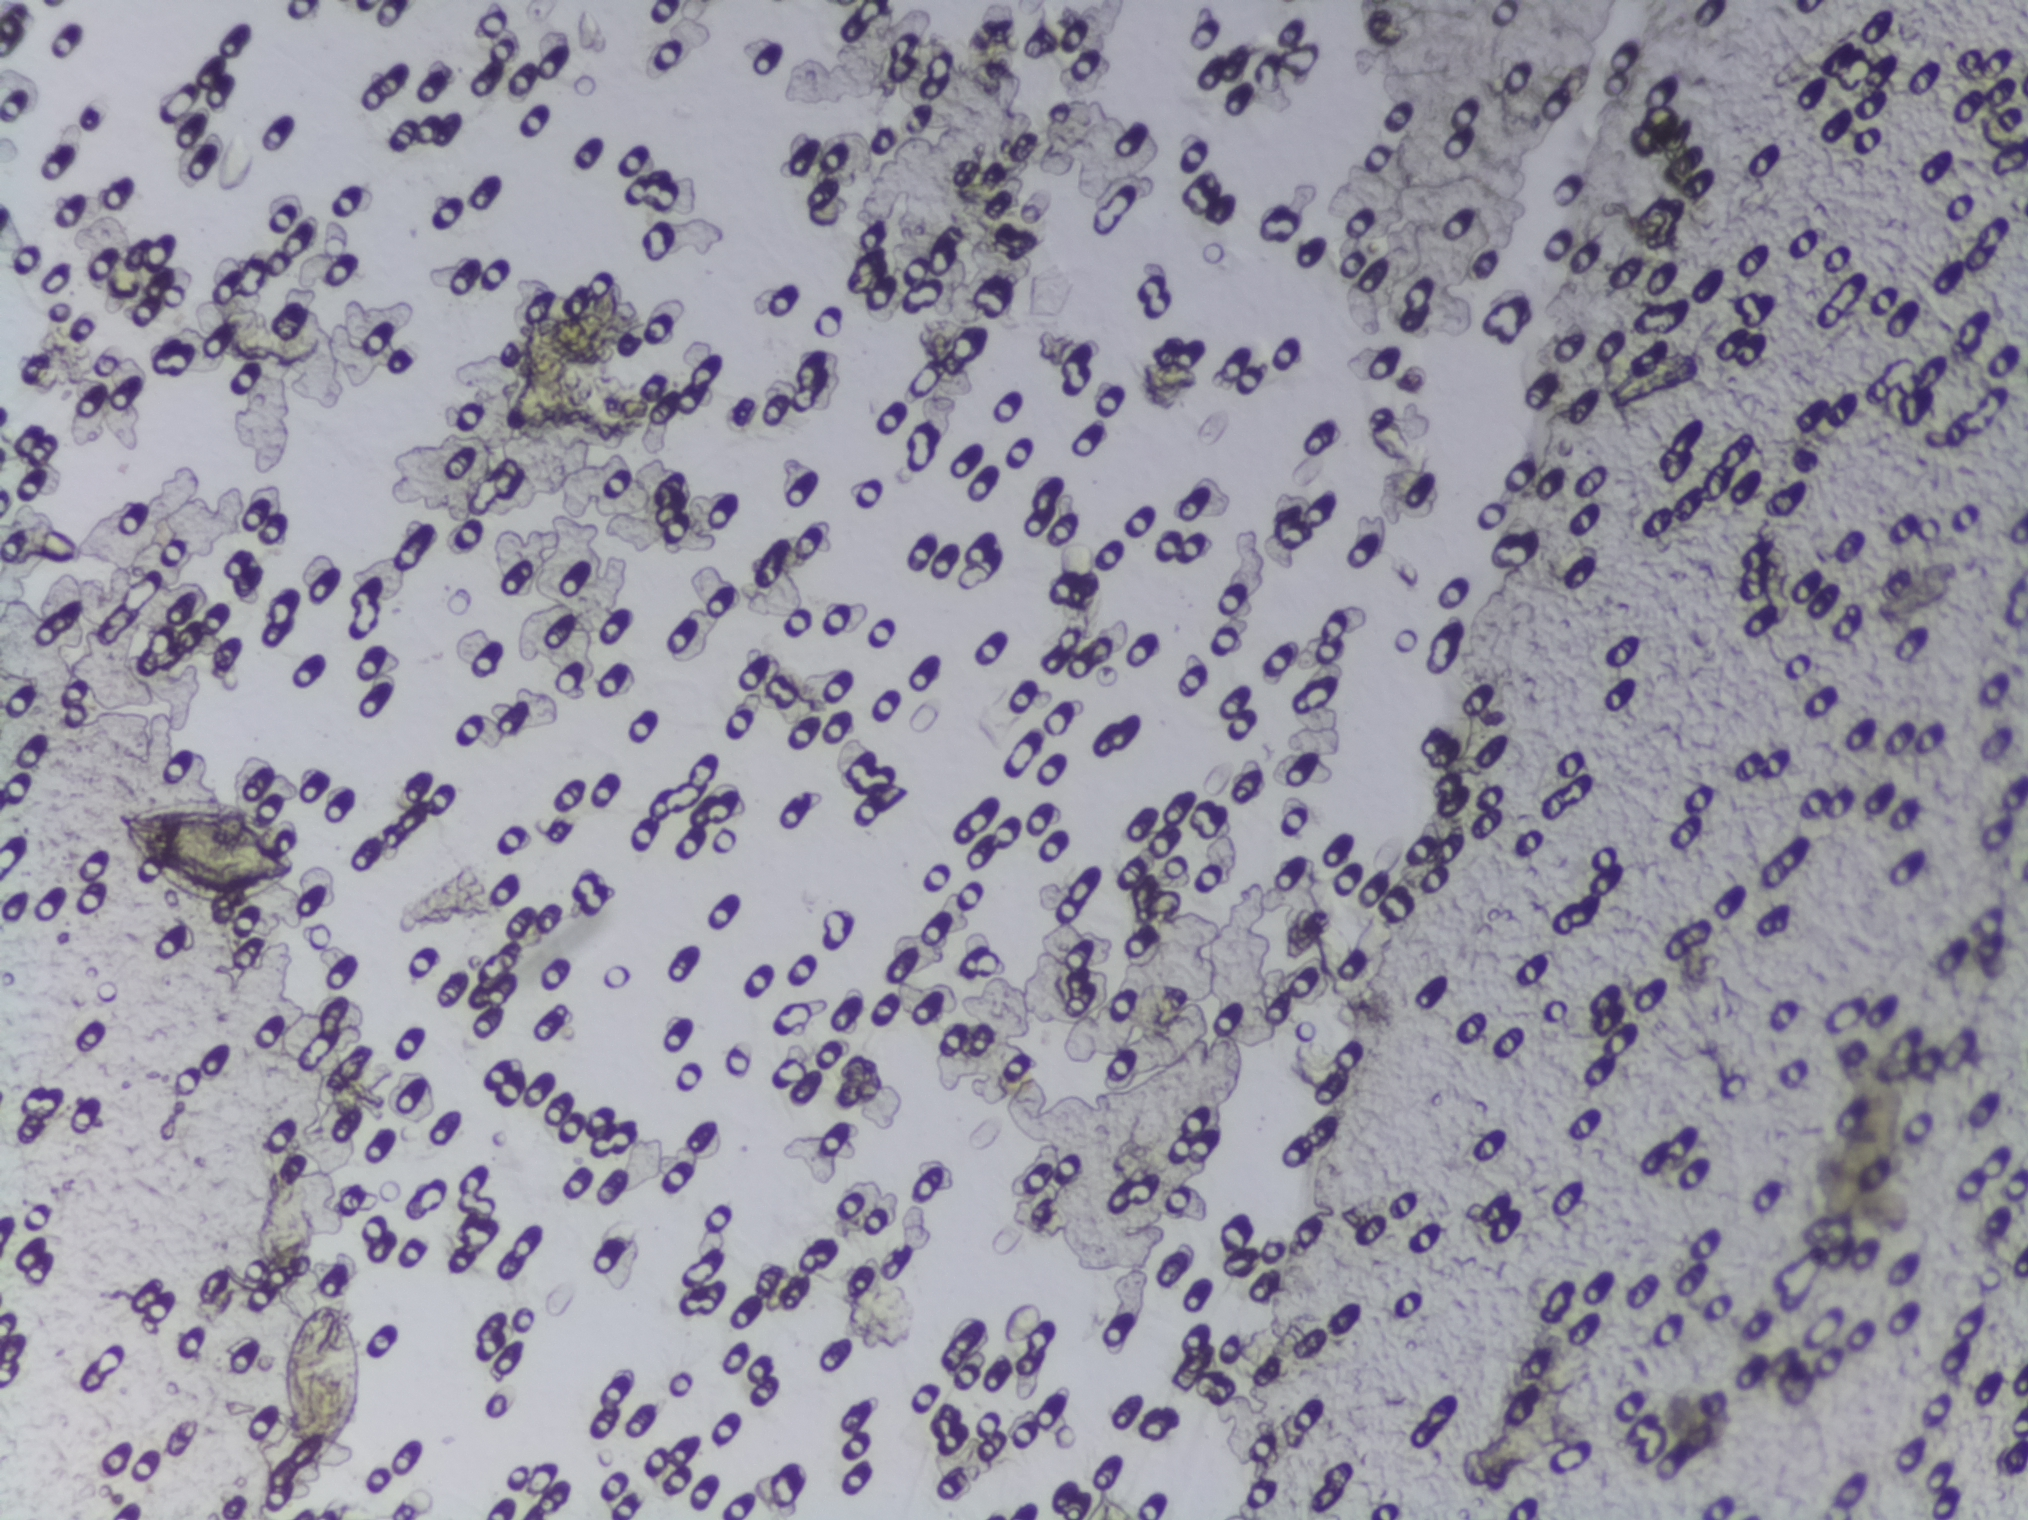
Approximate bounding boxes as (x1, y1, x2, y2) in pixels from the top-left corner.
The expert annotation outlines Schistosoma eggs at (108, 791, 303, 902) and (282, 1291, 365, 1482). Marked pixels, not the boxes around them: about 0.9% of the image. A single outlined area may contain several eggs. Any one outlined egg may, rarely, be S. mansoni rather than S. haematobium.
Urine filter membrane photographed through a 4× microscope objective.